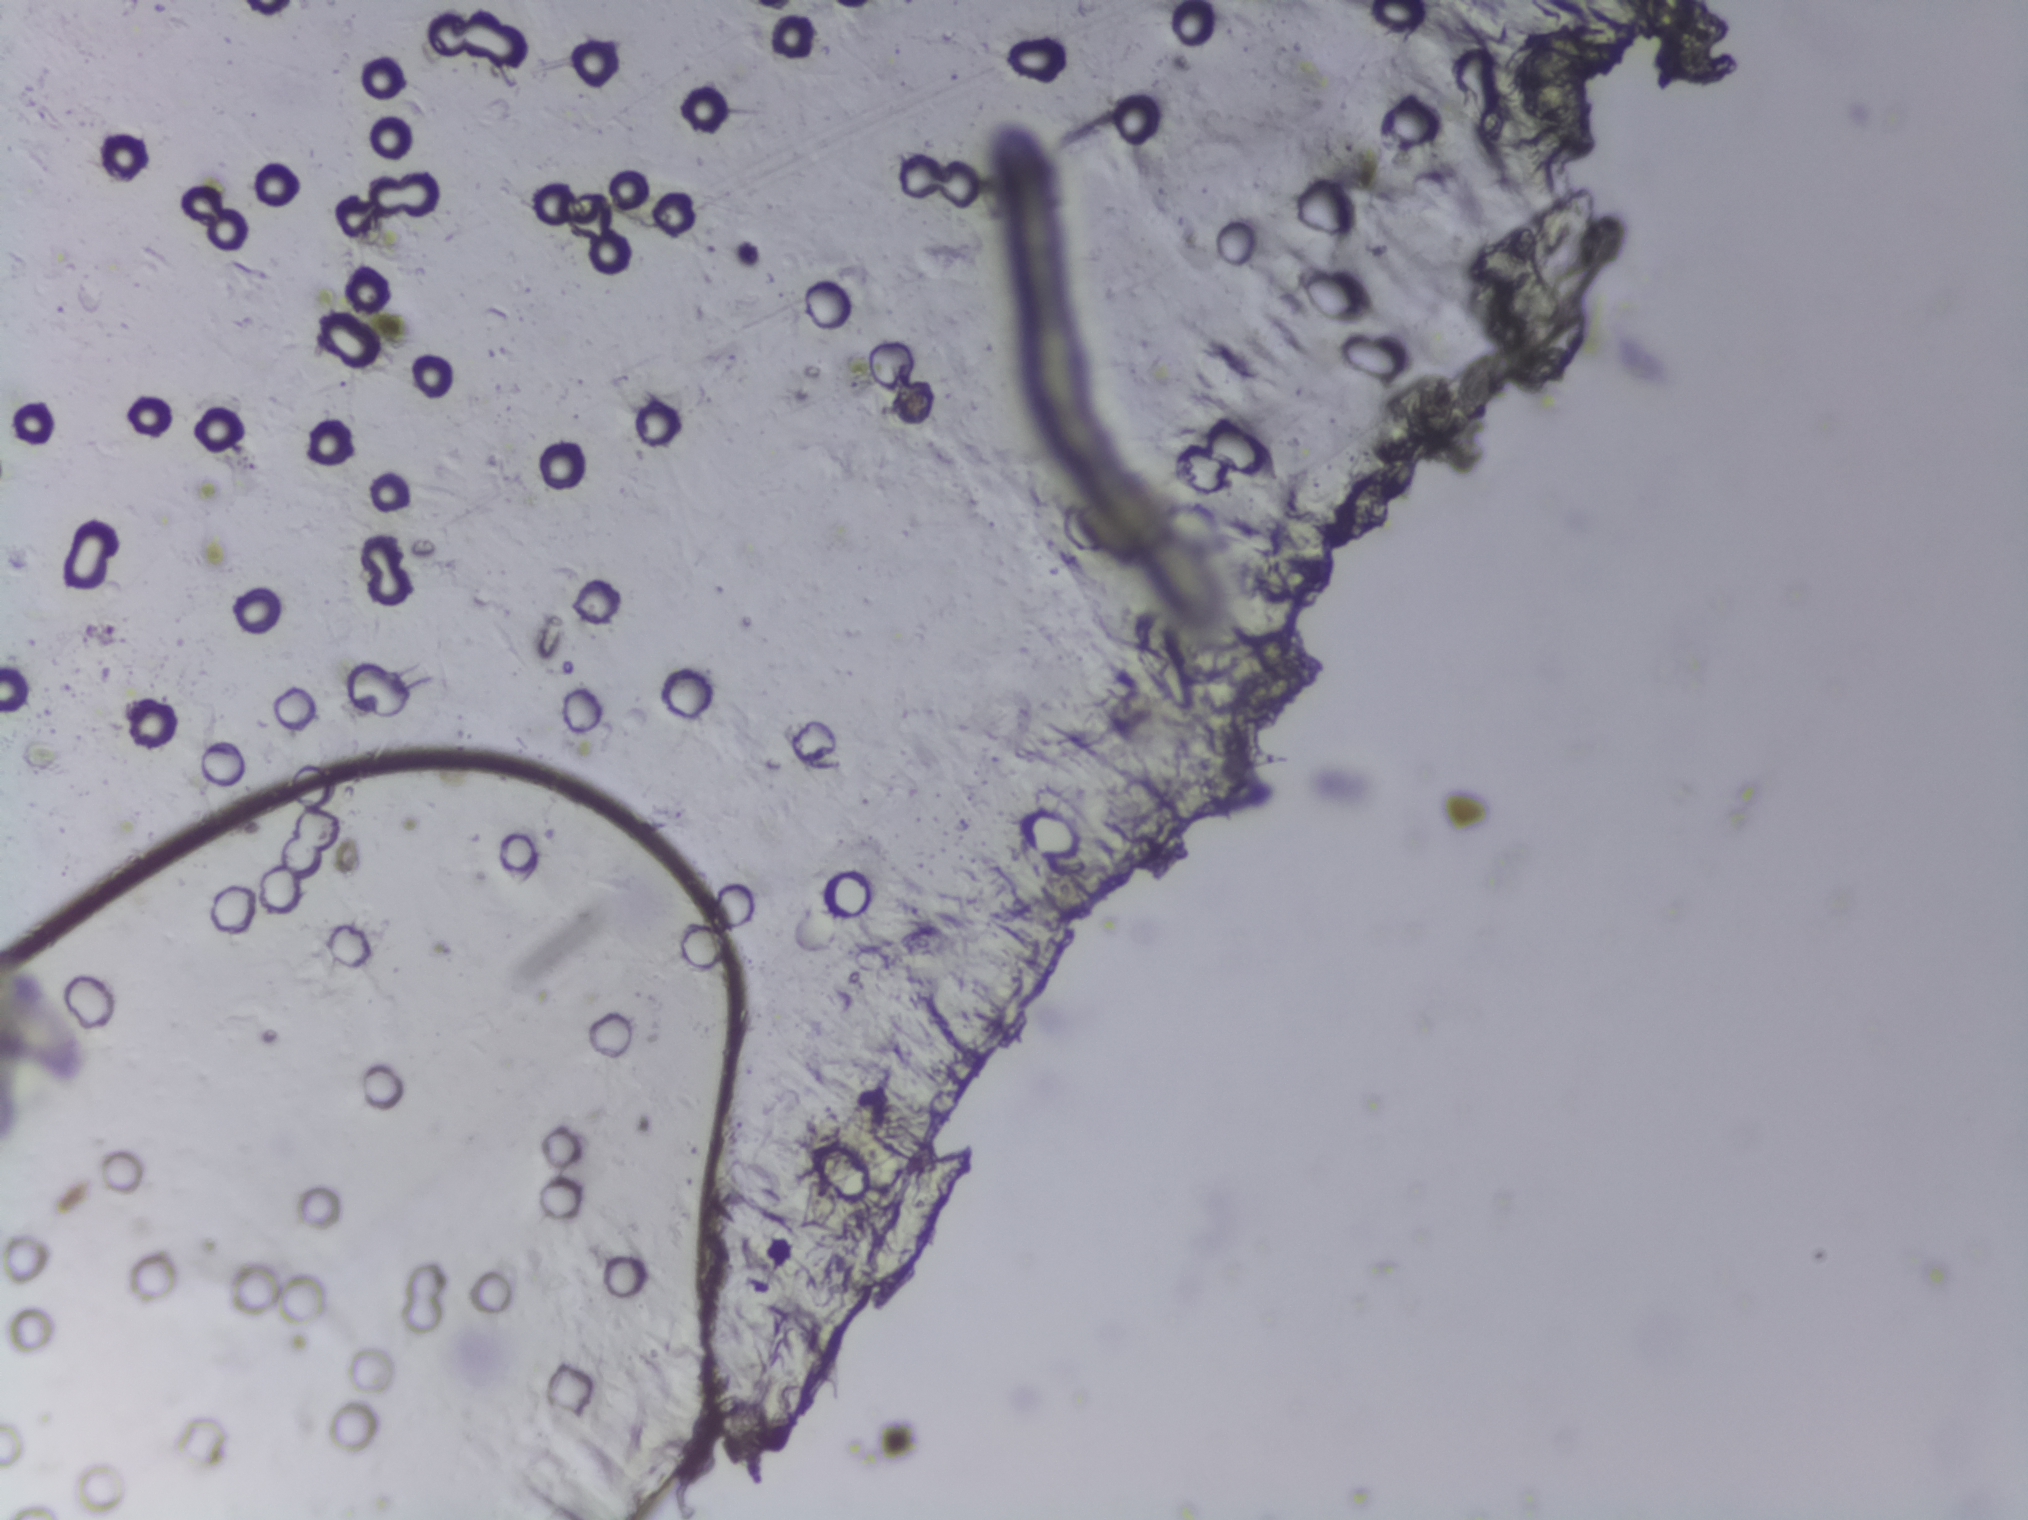
Photograph from an automated digital microscope: urine filter membrane, 4× objective. The field of view is about 1.5 mm × 1.1 mm.
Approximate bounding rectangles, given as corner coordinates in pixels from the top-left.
No area of this image was outlined as a Schistosoma egg.